Photomicrograph of a urine filtration membrane, 4× objective.
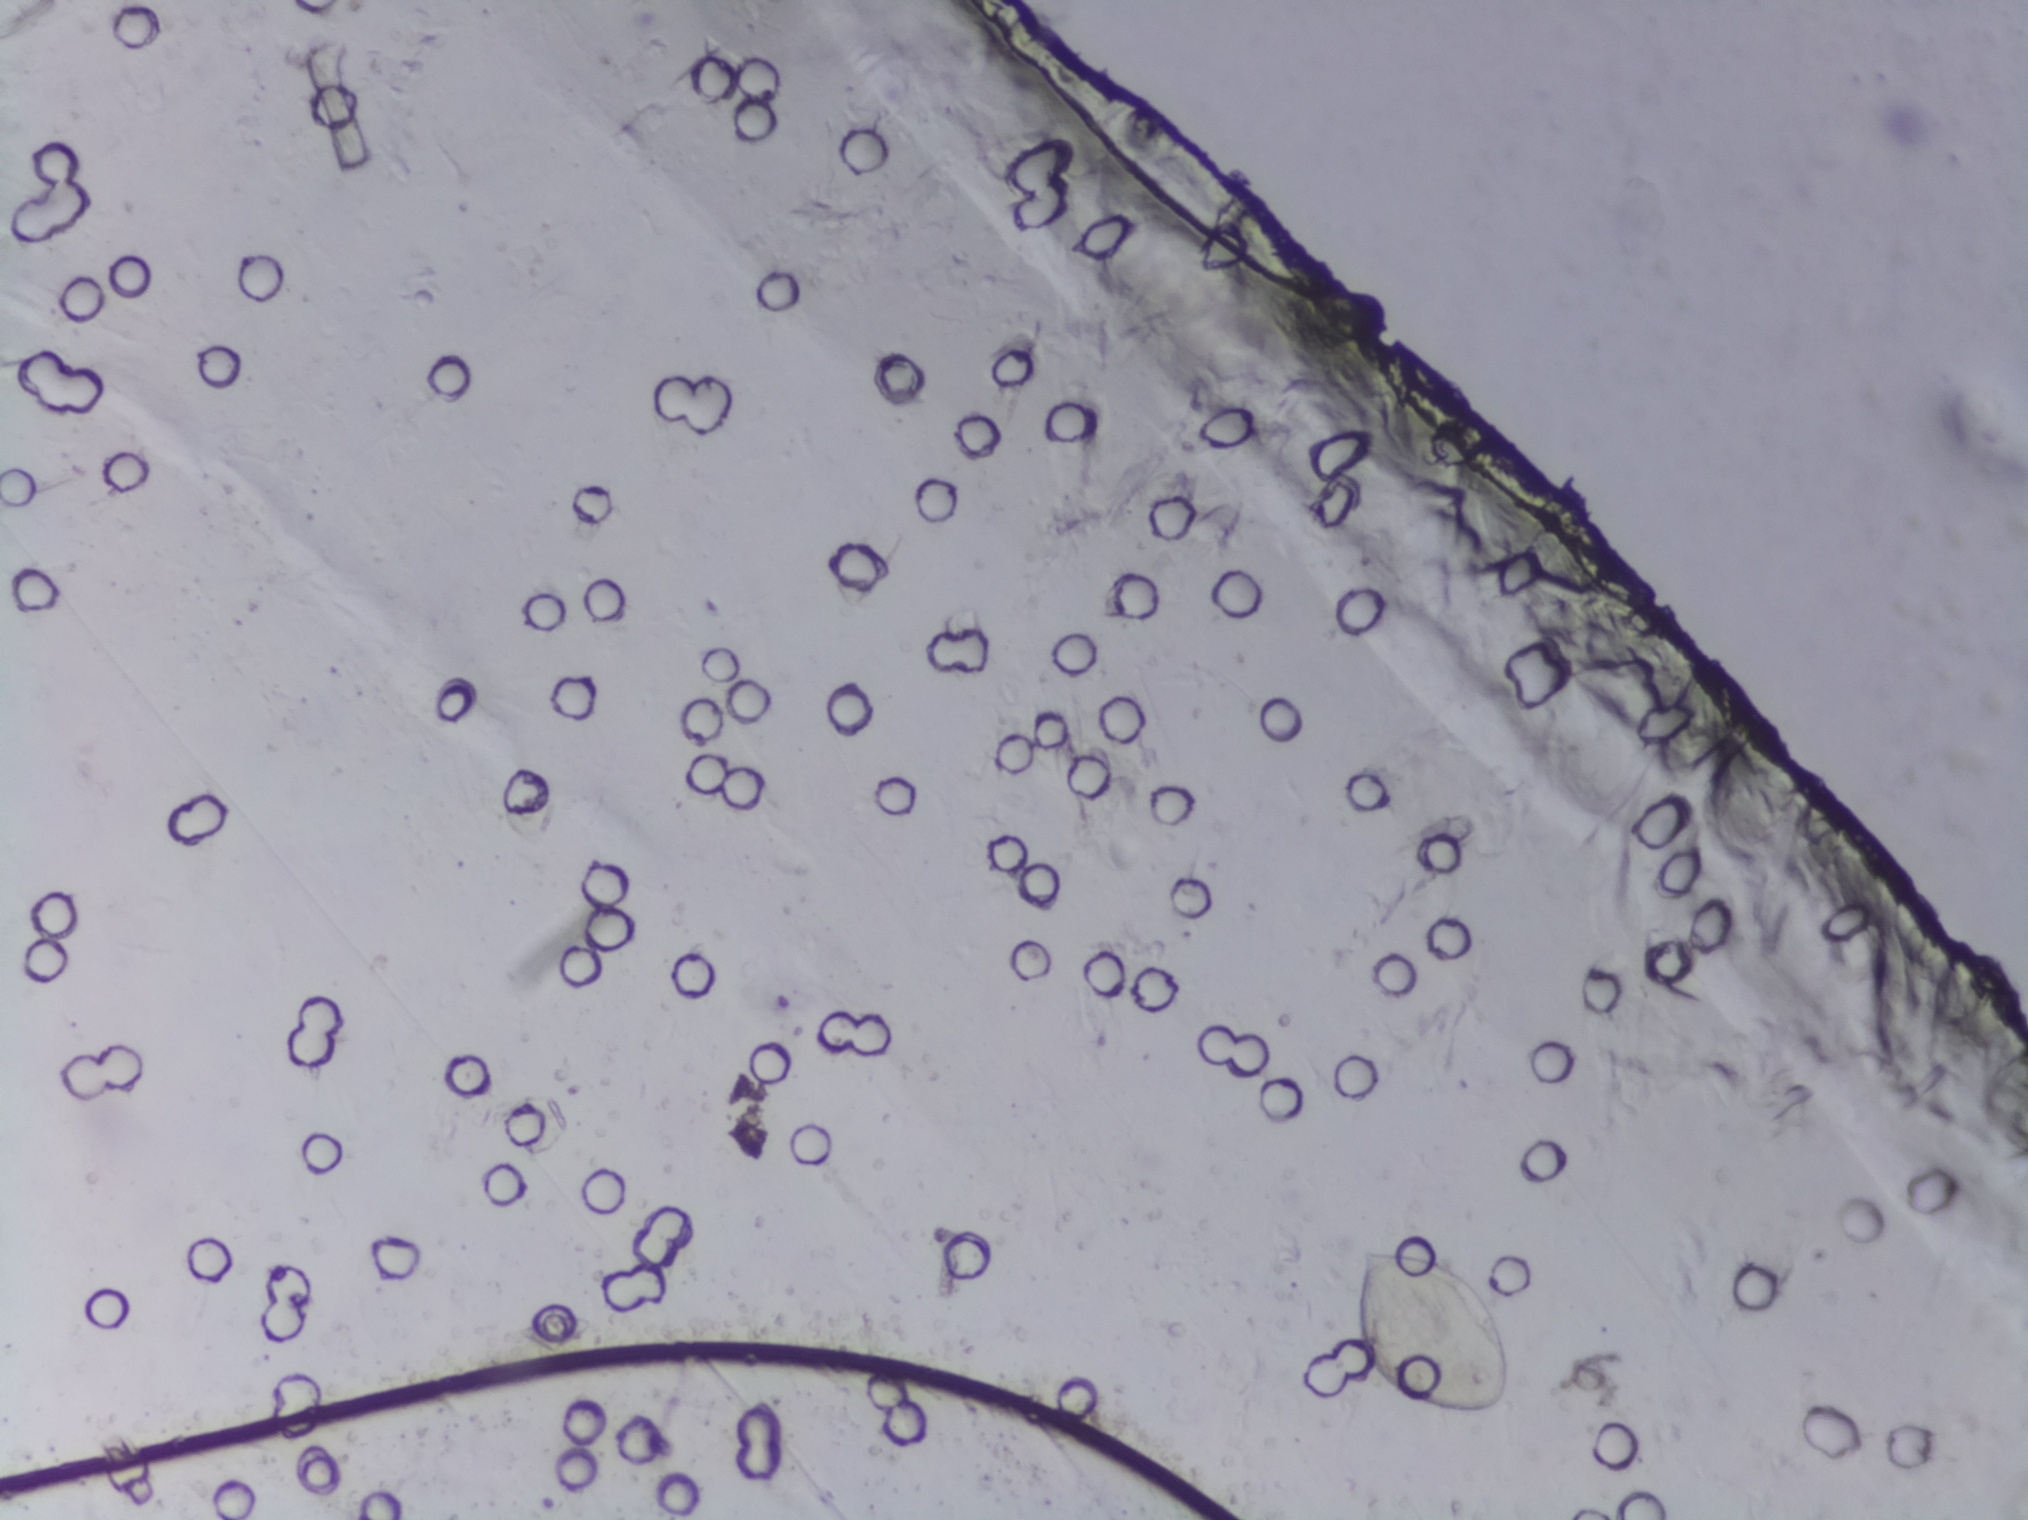
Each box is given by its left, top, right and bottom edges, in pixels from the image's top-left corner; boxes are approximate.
One area of this image is outlined as Schistosoma eggs: (left=1338, top=1242, right=1518, bottom=1424). The marked pixels themselves, not the box around them, cover about 0.8% of the image. An outlined area can hold more than one egg.